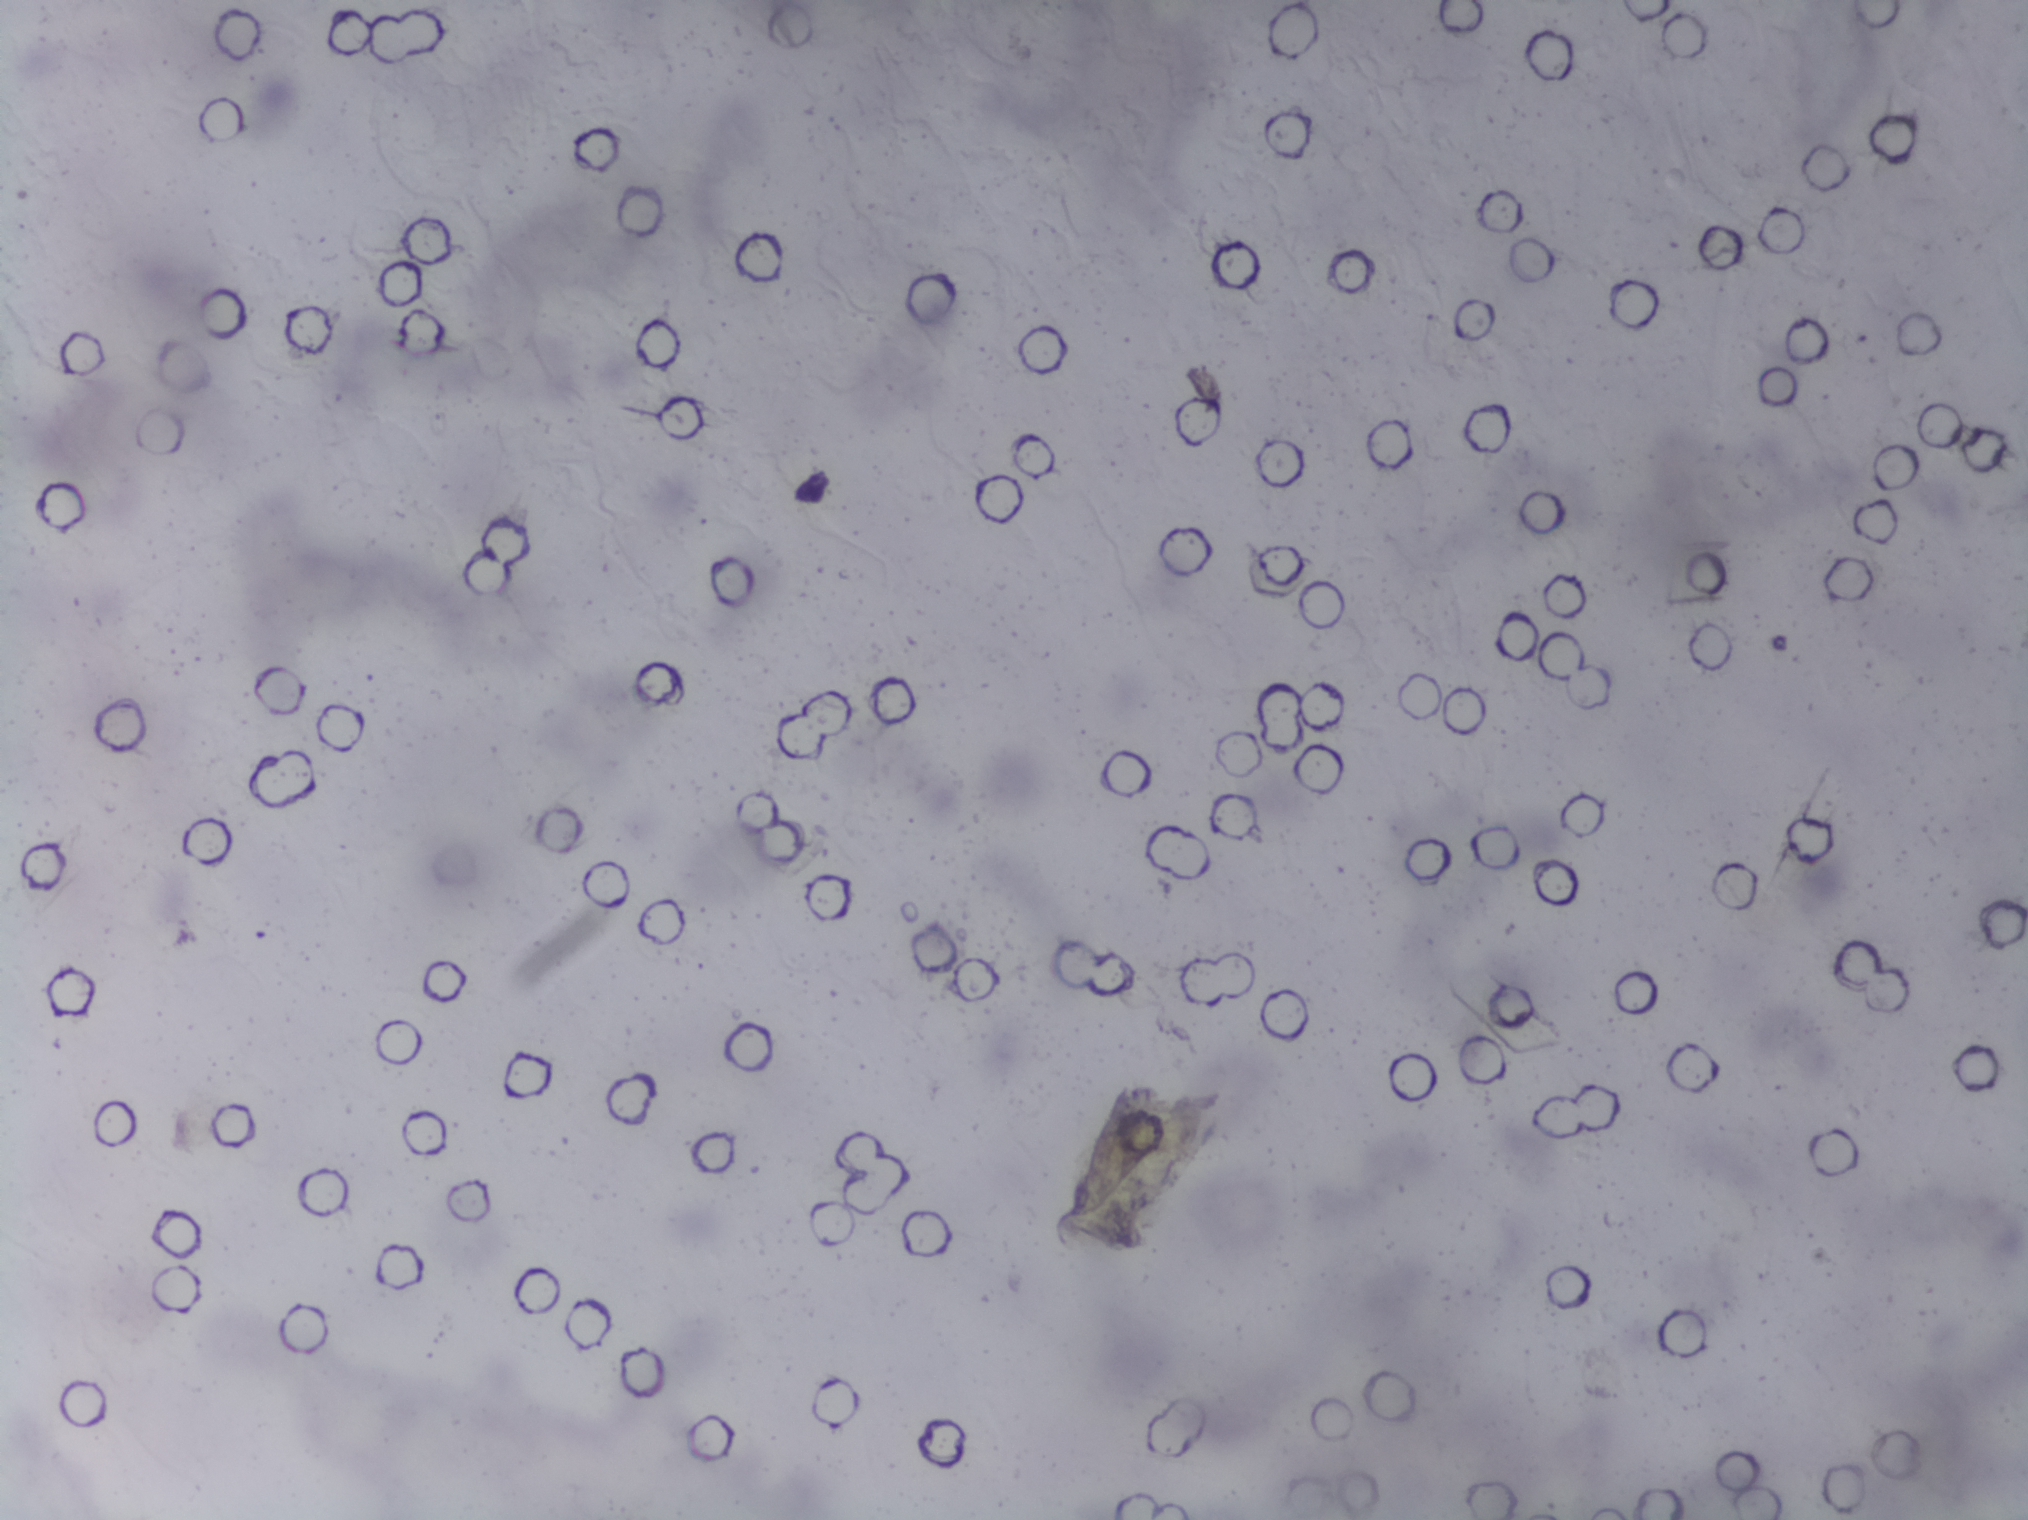
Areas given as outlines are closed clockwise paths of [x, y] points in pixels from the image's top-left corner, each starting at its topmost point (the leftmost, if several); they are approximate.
The expert annotation outlines no Schistosoma egg in this image.
Urine filter membrane photographed through a 4× microscope objective.